Urine filtration membrane under a 4× objective, photographed by an automated digital microscope. The image covers about 1.5 × 1.1 mm of the membrane.
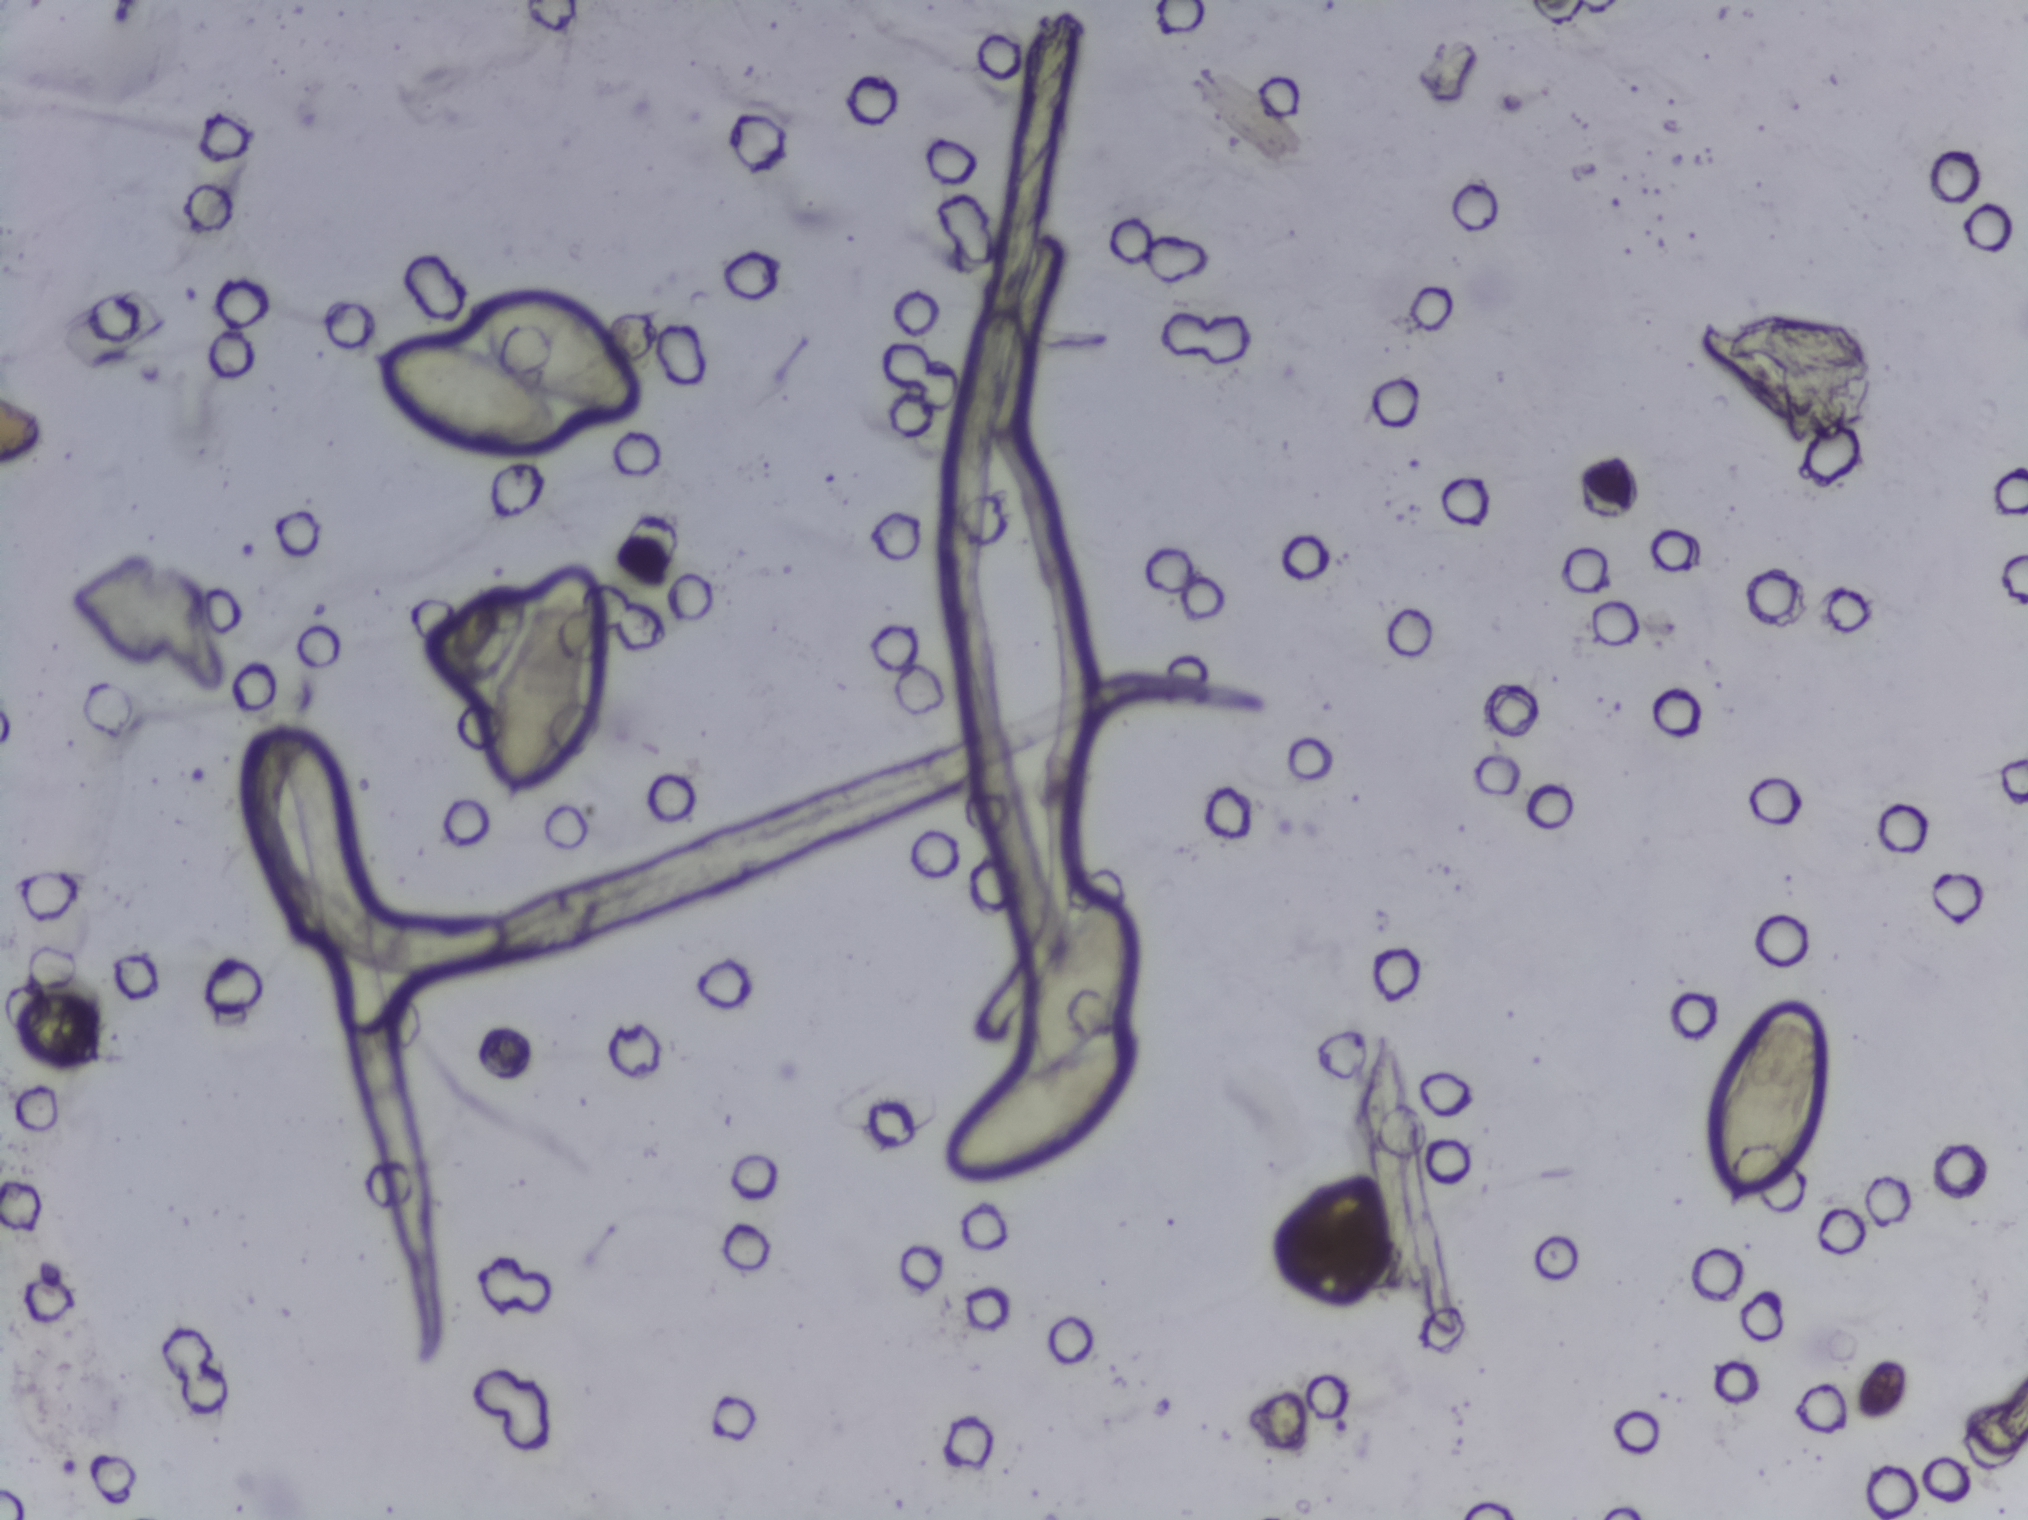
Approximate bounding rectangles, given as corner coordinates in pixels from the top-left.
Schistosoma egg areas, outlined: (x1=368, y1=285, x2=639, y2=460); (x1=480, y1=566, x2=607, y2=805); (x1=945, y1=897, x2=1142, y2=1178); (x1=1711, y1=1004, x2=1825, y2=1213). An outlined area can hold more than one egg. Any one outlined egg may, rarely, be S. mansoni rather than S. haematobium.